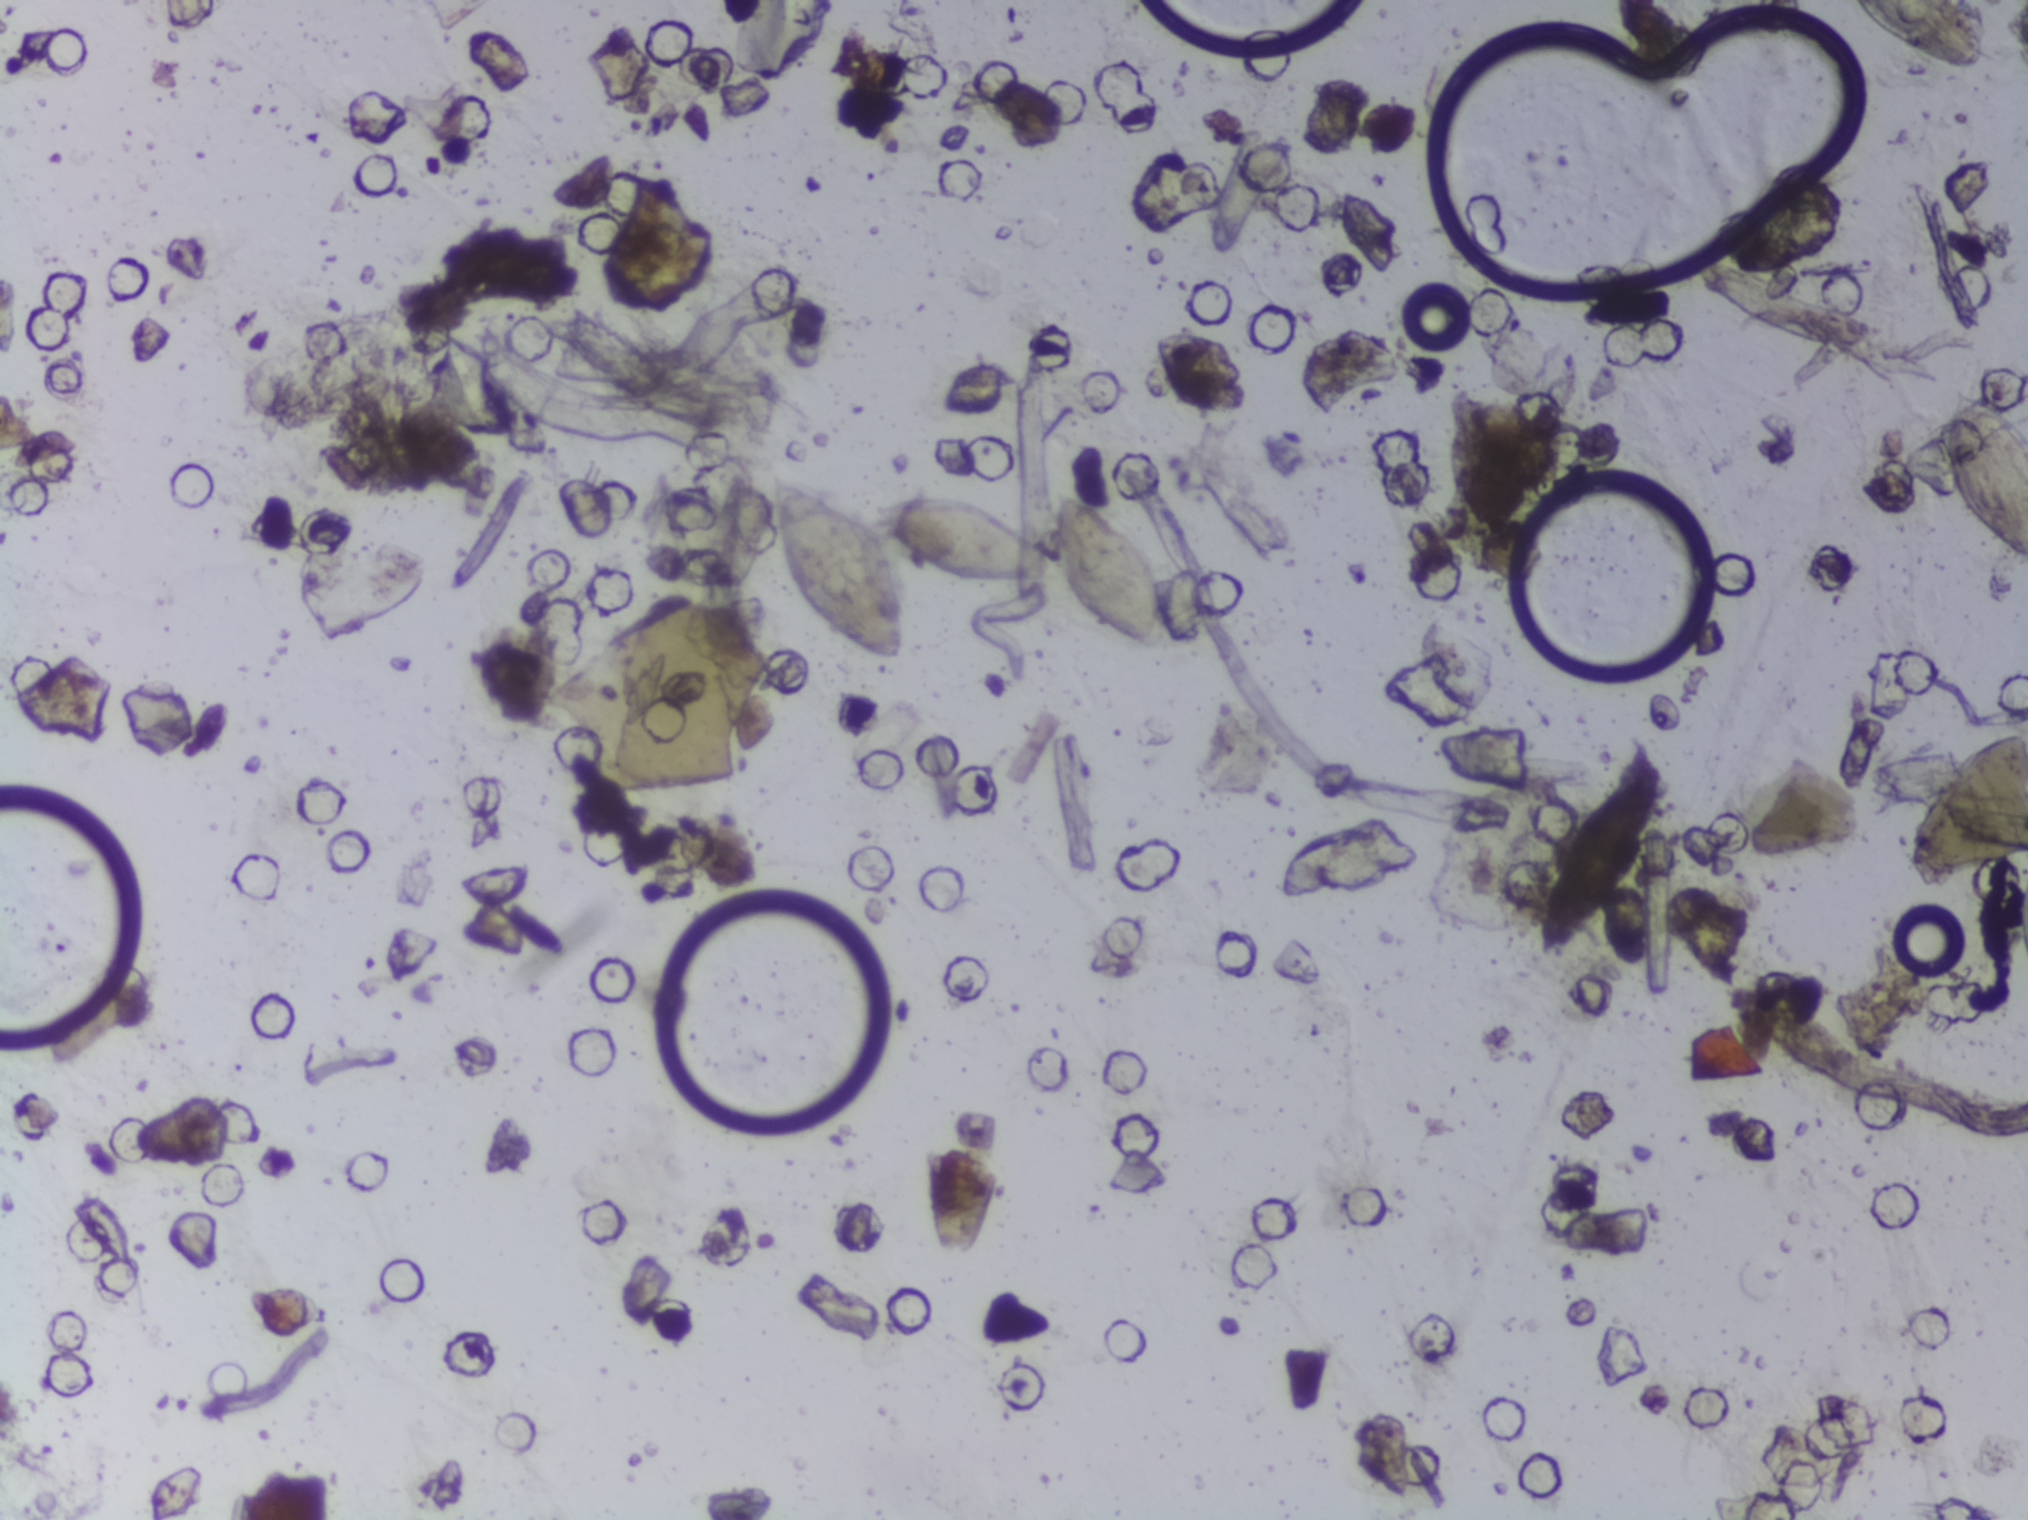
Photograph from an automated digital microscope: urine filter membrane, 4× objective.
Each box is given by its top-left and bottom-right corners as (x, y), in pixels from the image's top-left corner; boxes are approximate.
Findings: three areas outlined as Schistosoma eggs. Locations, left to right: top-left (770, 474), bottom-right (1172, 667); top-left (1845, 0), bottom-right (1987, 67) (reaching the top edge of the frame); top-left (1939, 384), bottom-right (2027, 560) (reaching the right edge of the frame). An outlined area can hold more than one egg.